Photomicrograph of a urine filtration membrane, 4× objective. The image covers about 1.5 × 1.1 mm of the membrane.
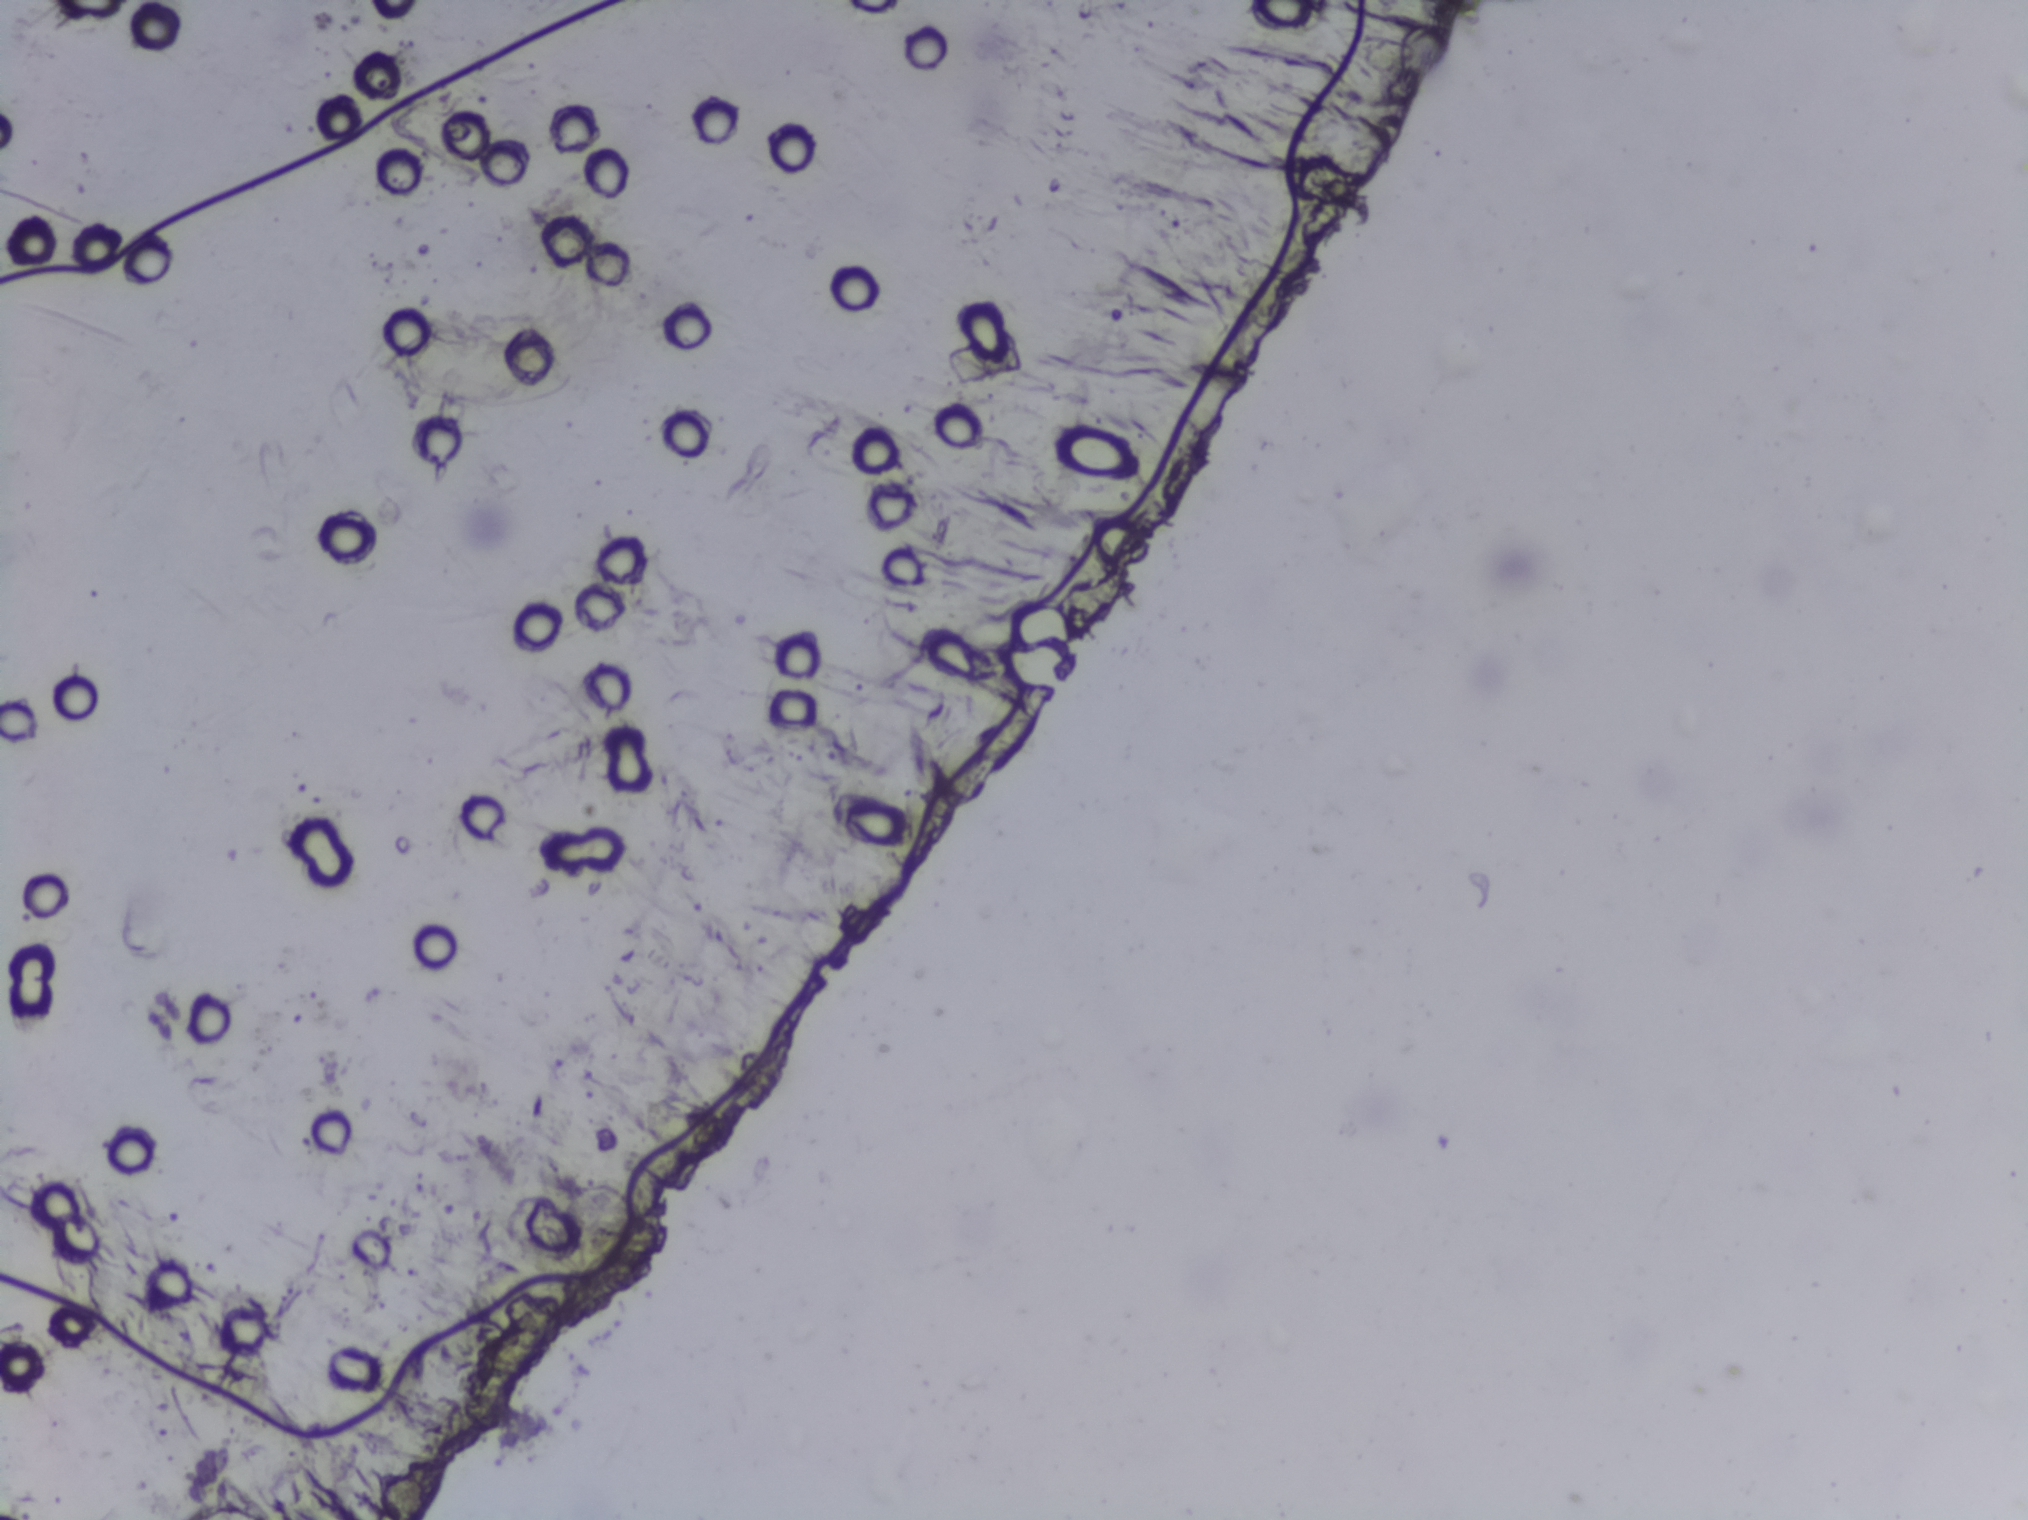
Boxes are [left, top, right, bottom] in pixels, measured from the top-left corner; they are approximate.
The expert annotation marks no Schistosoma egg in this field of view.